Photograph from an automated digital microscope: urine filter membrane, 4× objective.
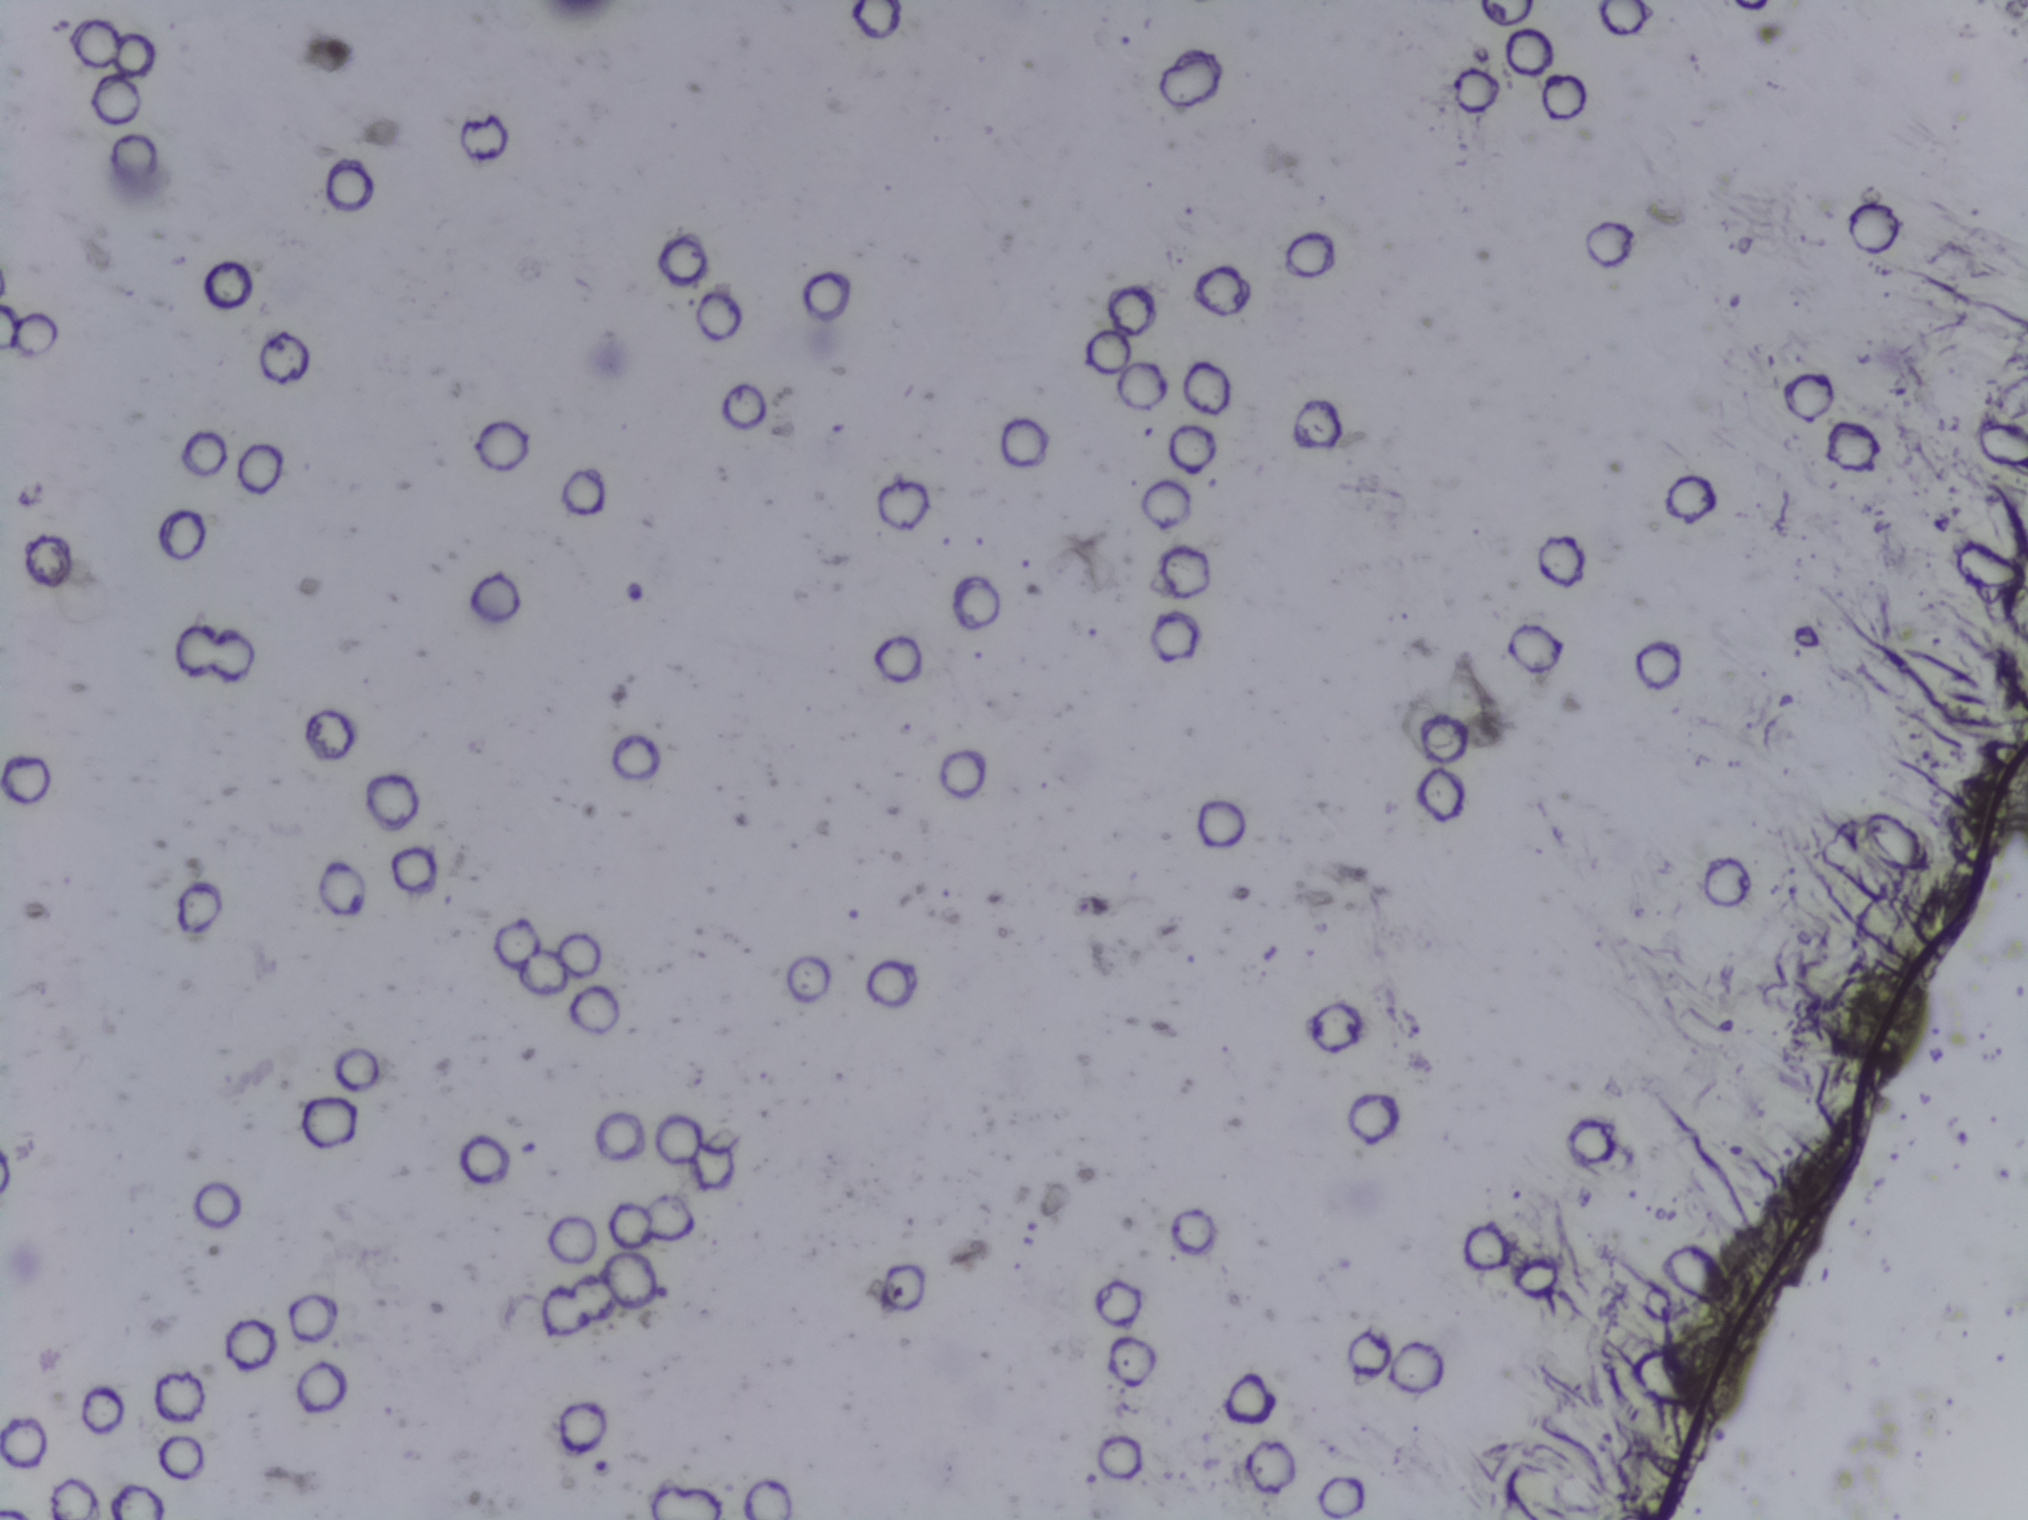
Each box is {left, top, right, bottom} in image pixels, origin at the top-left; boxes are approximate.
No area of this image was outlined as a Schistosoma egg.